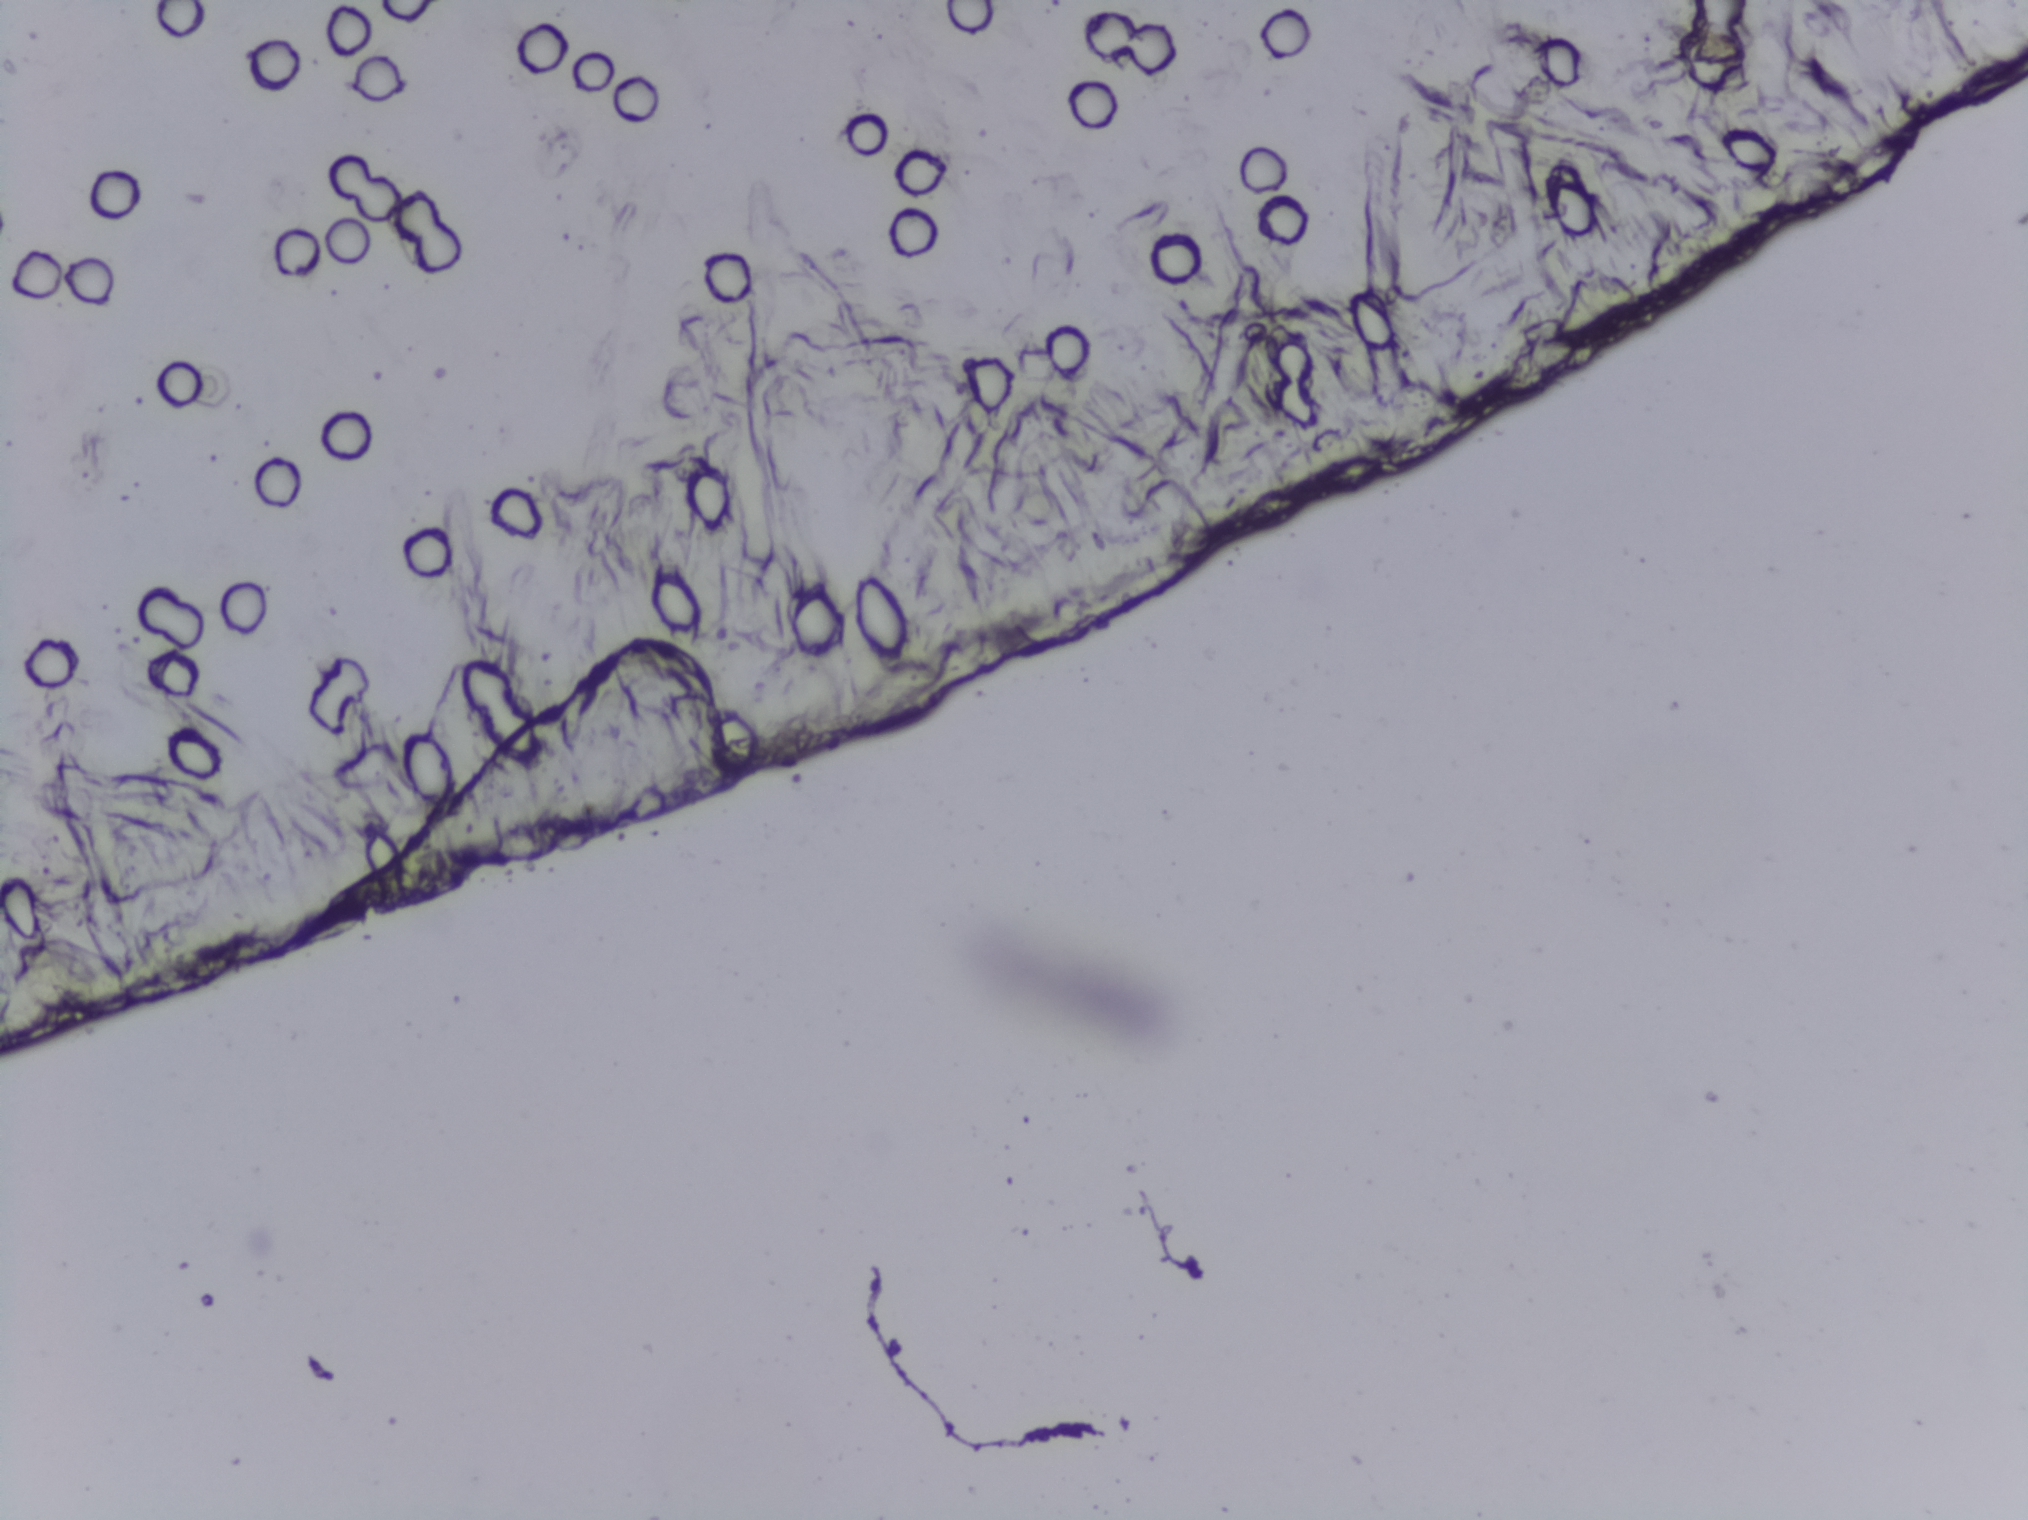
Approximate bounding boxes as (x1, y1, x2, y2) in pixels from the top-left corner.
No area of this image was outlined as a Schistosoma egg.
Microscope photograph (4× objective) of a membrane that a urine sample was filtered through. The field of view is about 1.5 mm × 1.1 mm.